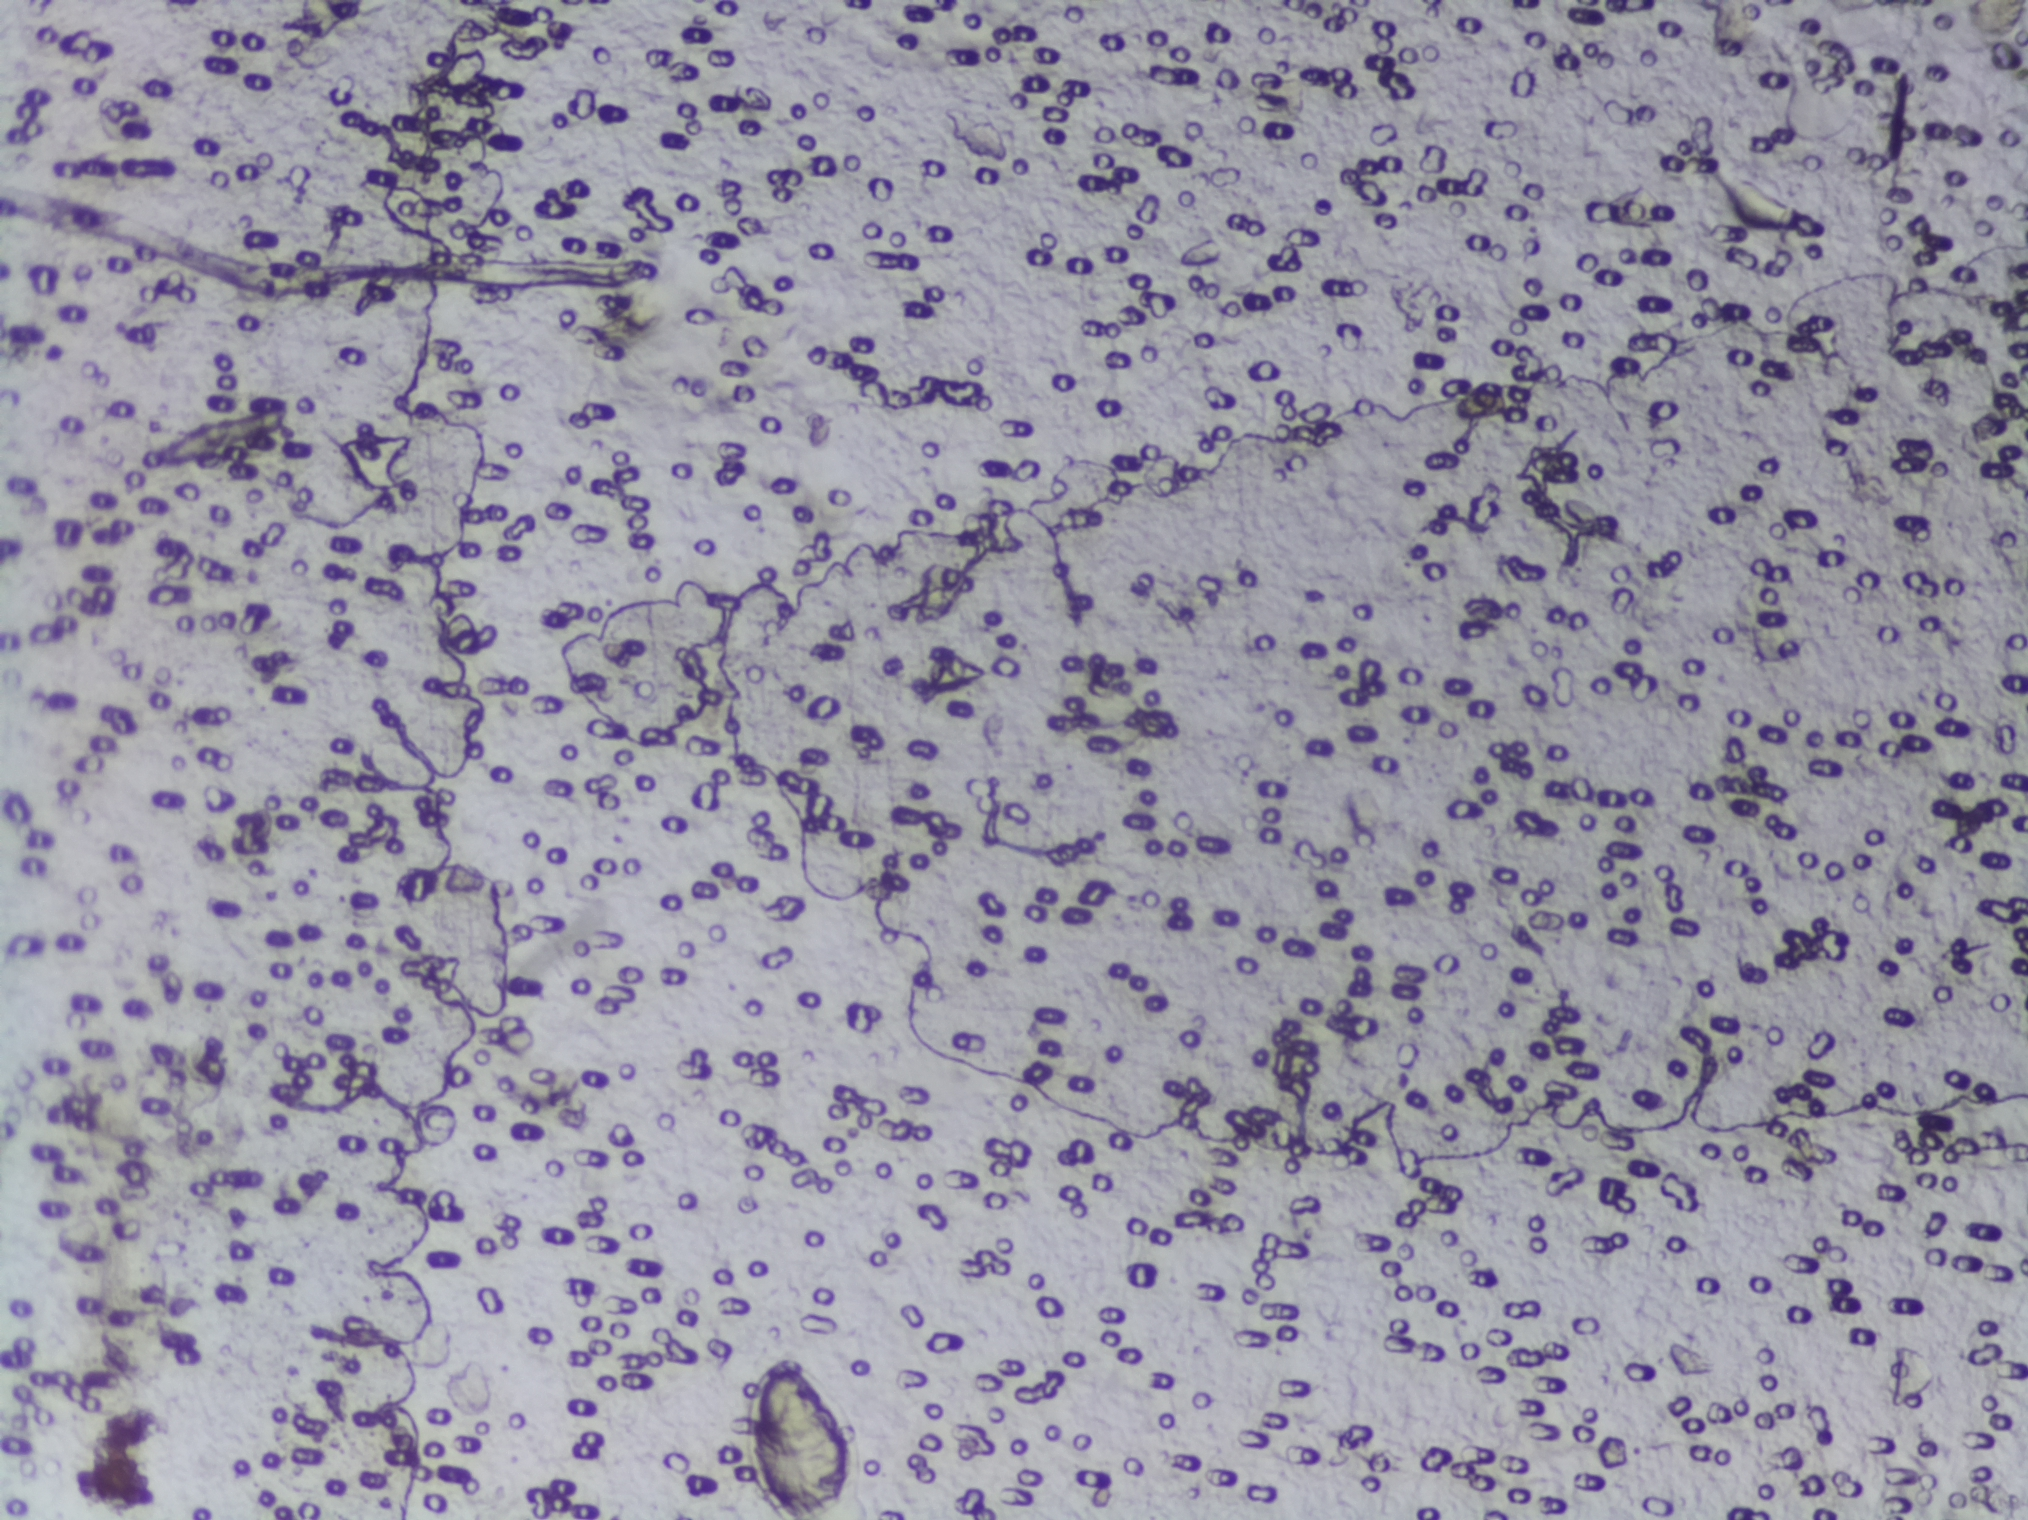
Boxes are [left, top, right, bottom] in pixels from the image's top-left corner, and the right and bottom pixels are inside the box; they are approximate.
{"schistosoma_egg_areas_xyxy_px": [[740, 1339, 866, 1519]]} Area 1 reaches the bottom edge of the frame.
Eggs that touch can end up inside the same outlined area.
One field of view of a urine filter membrane, 4× objective, 2028 × 1520 pixels.